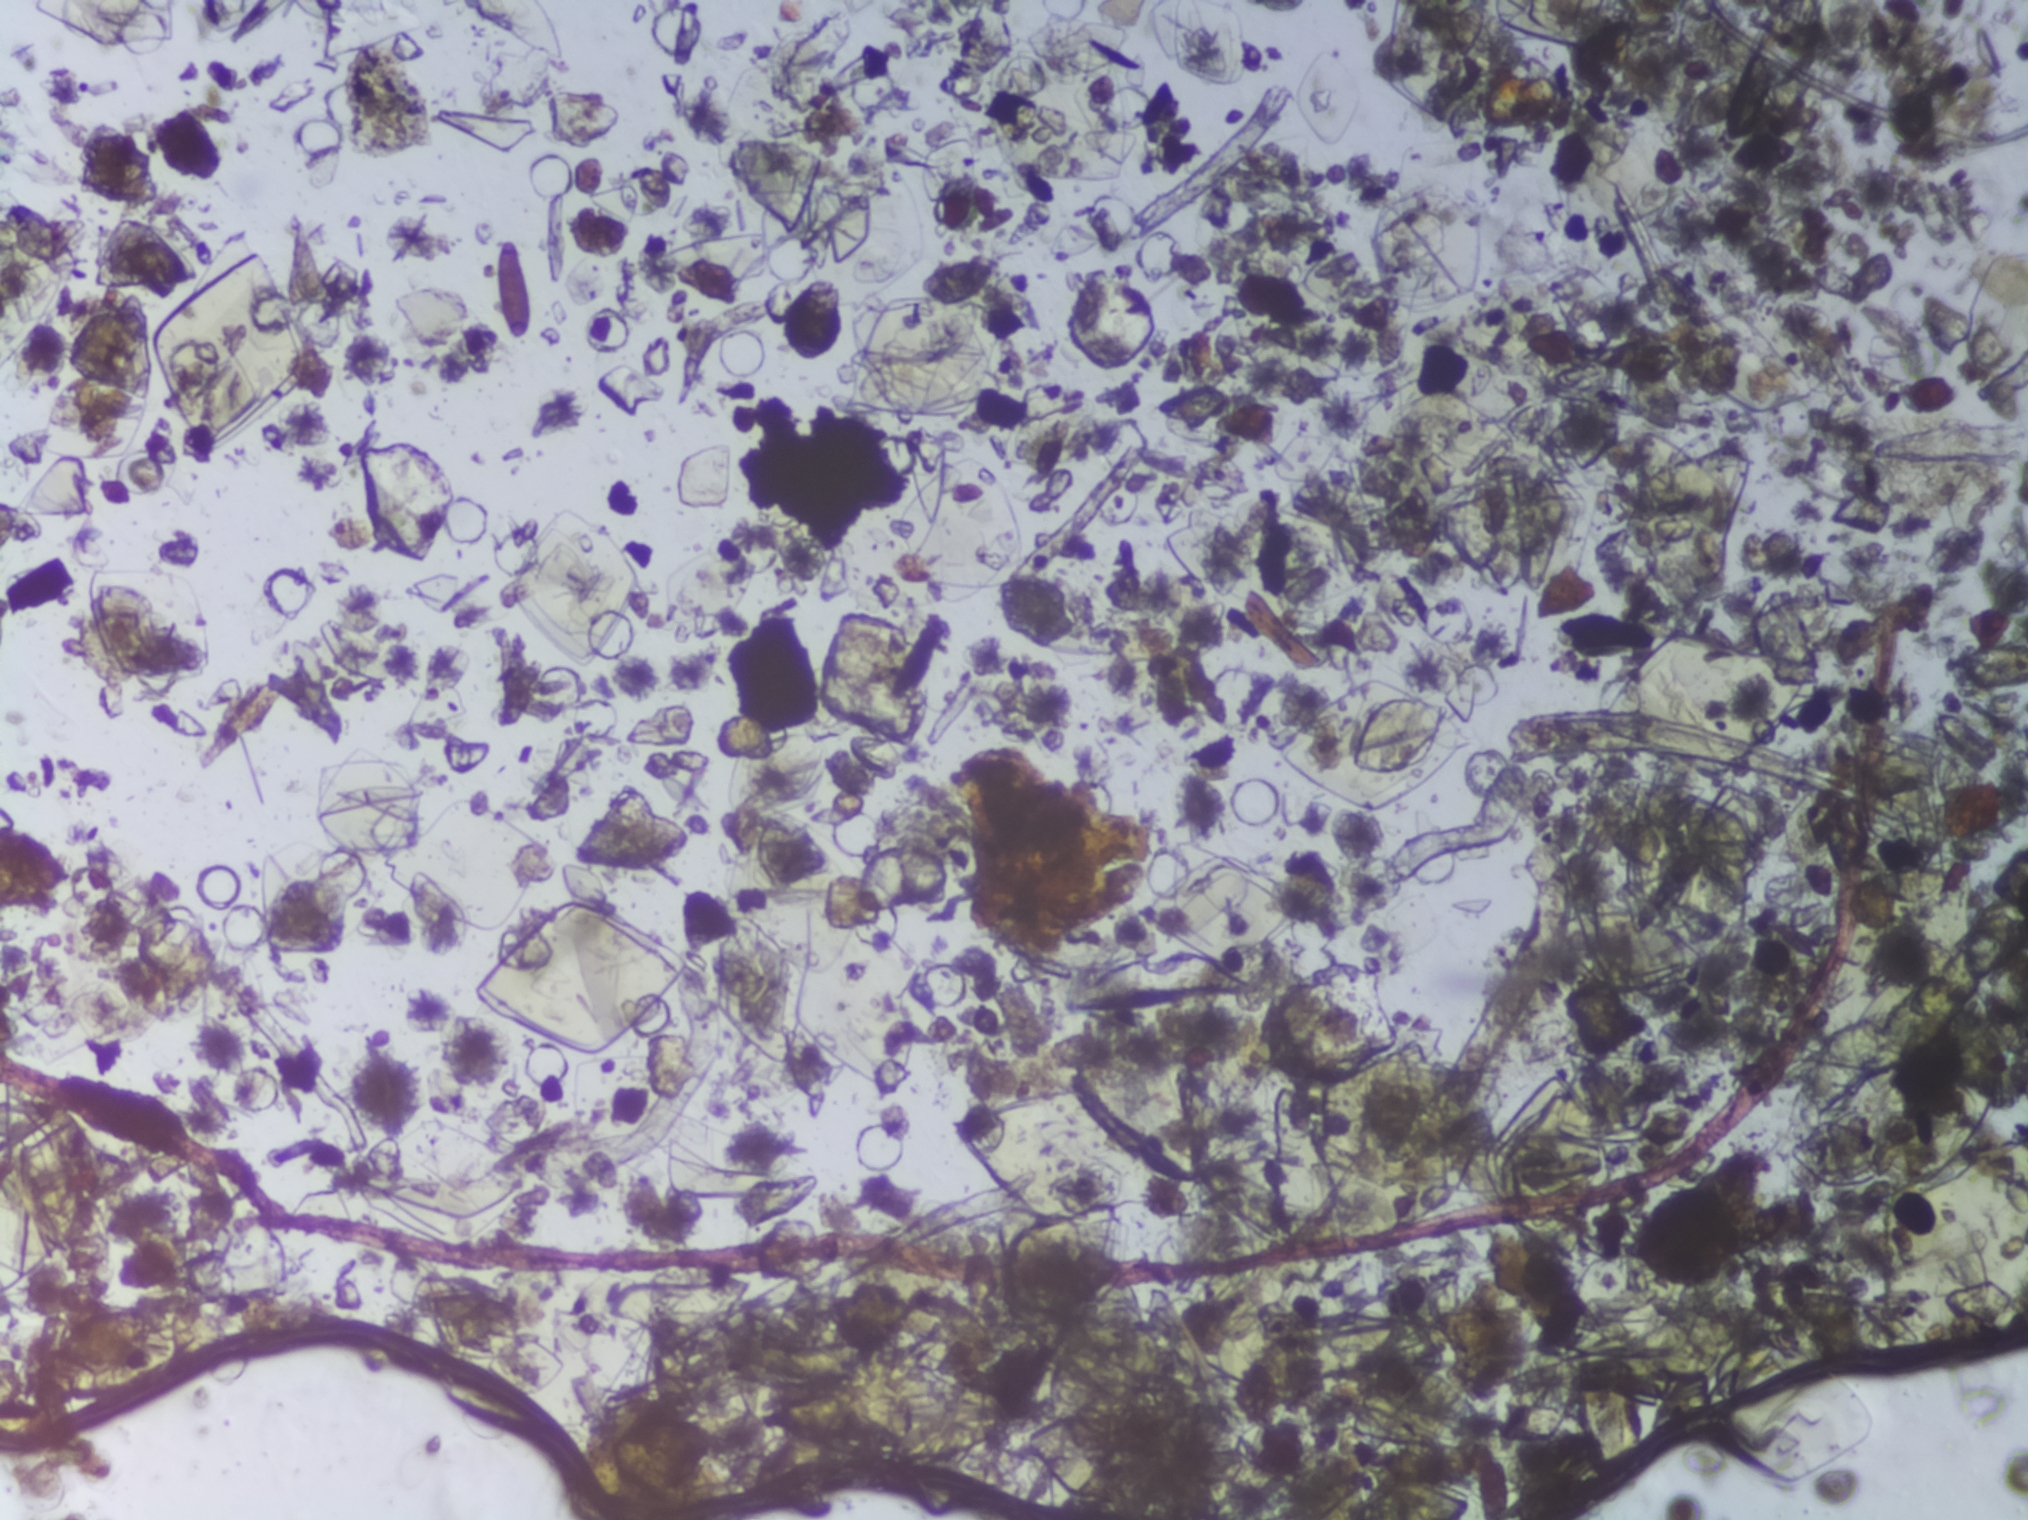
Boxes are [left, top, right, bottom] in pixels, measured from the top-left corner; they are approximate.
The expert annotation outlines no Schistosoma egg in this image.
Microscope photograph (4× objective) of a membrane that a urine sample was filtered through. The field of view is about 1.5 mm × 1.1 mm.